Photomicrograph of a urine filtration membrane, 4× objective. Field of view: about 1.5 mm wide and 1.1 mm high.
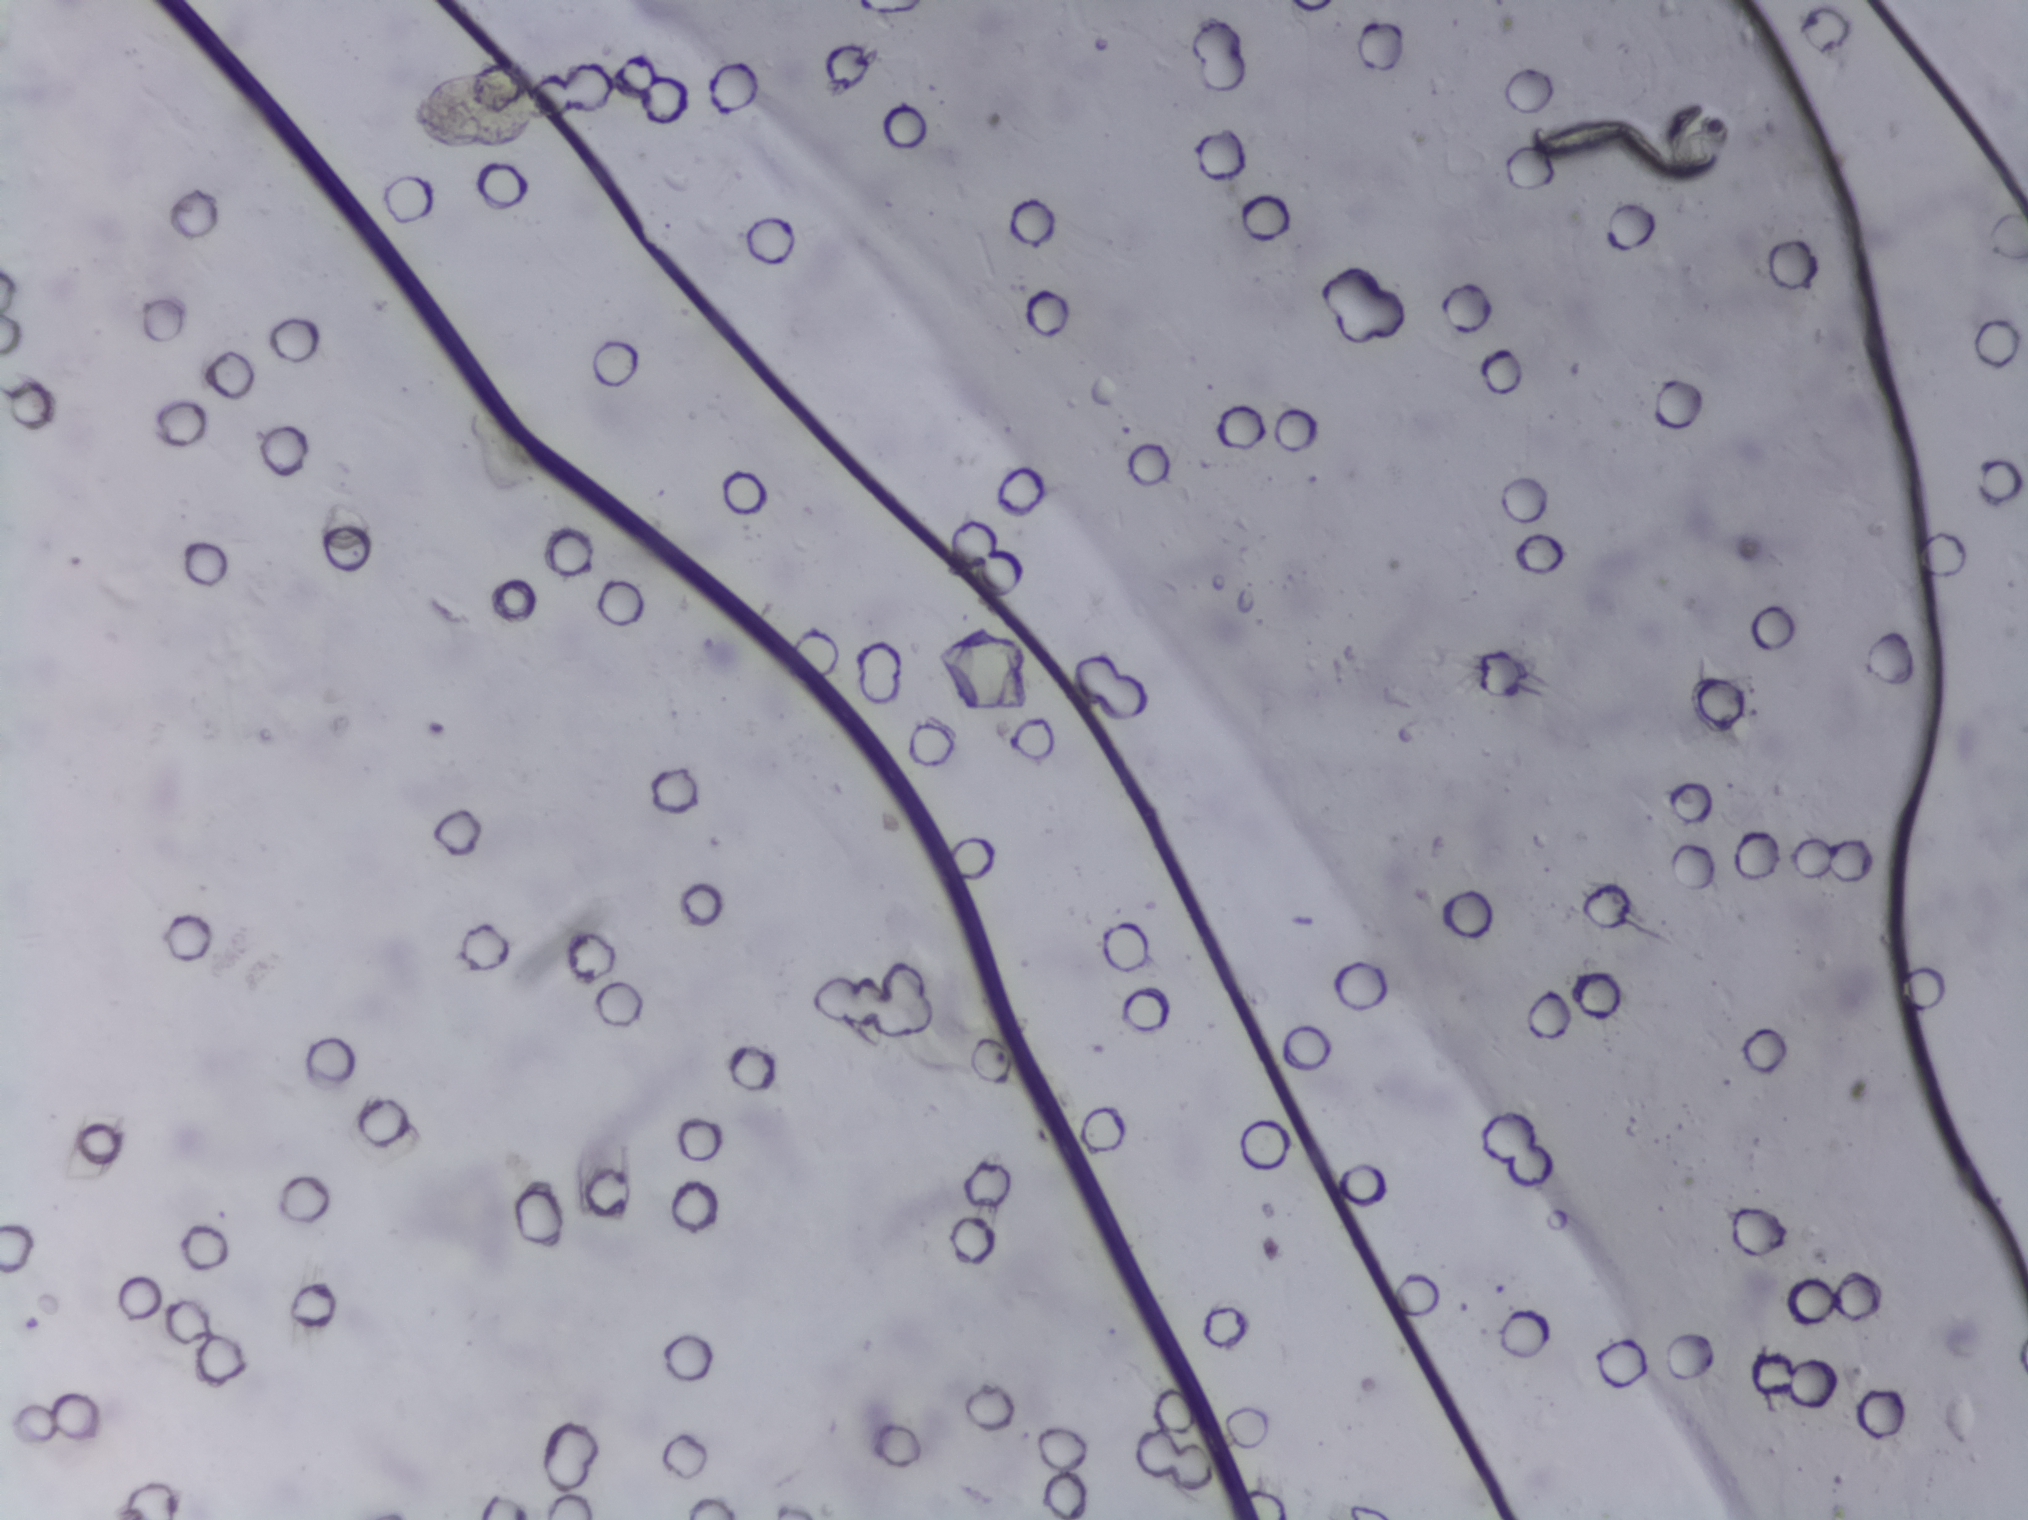
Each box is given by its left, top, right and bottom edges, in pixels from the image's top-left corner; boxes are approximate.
No Schistosoma egg is outlined in this image's expert annotation.